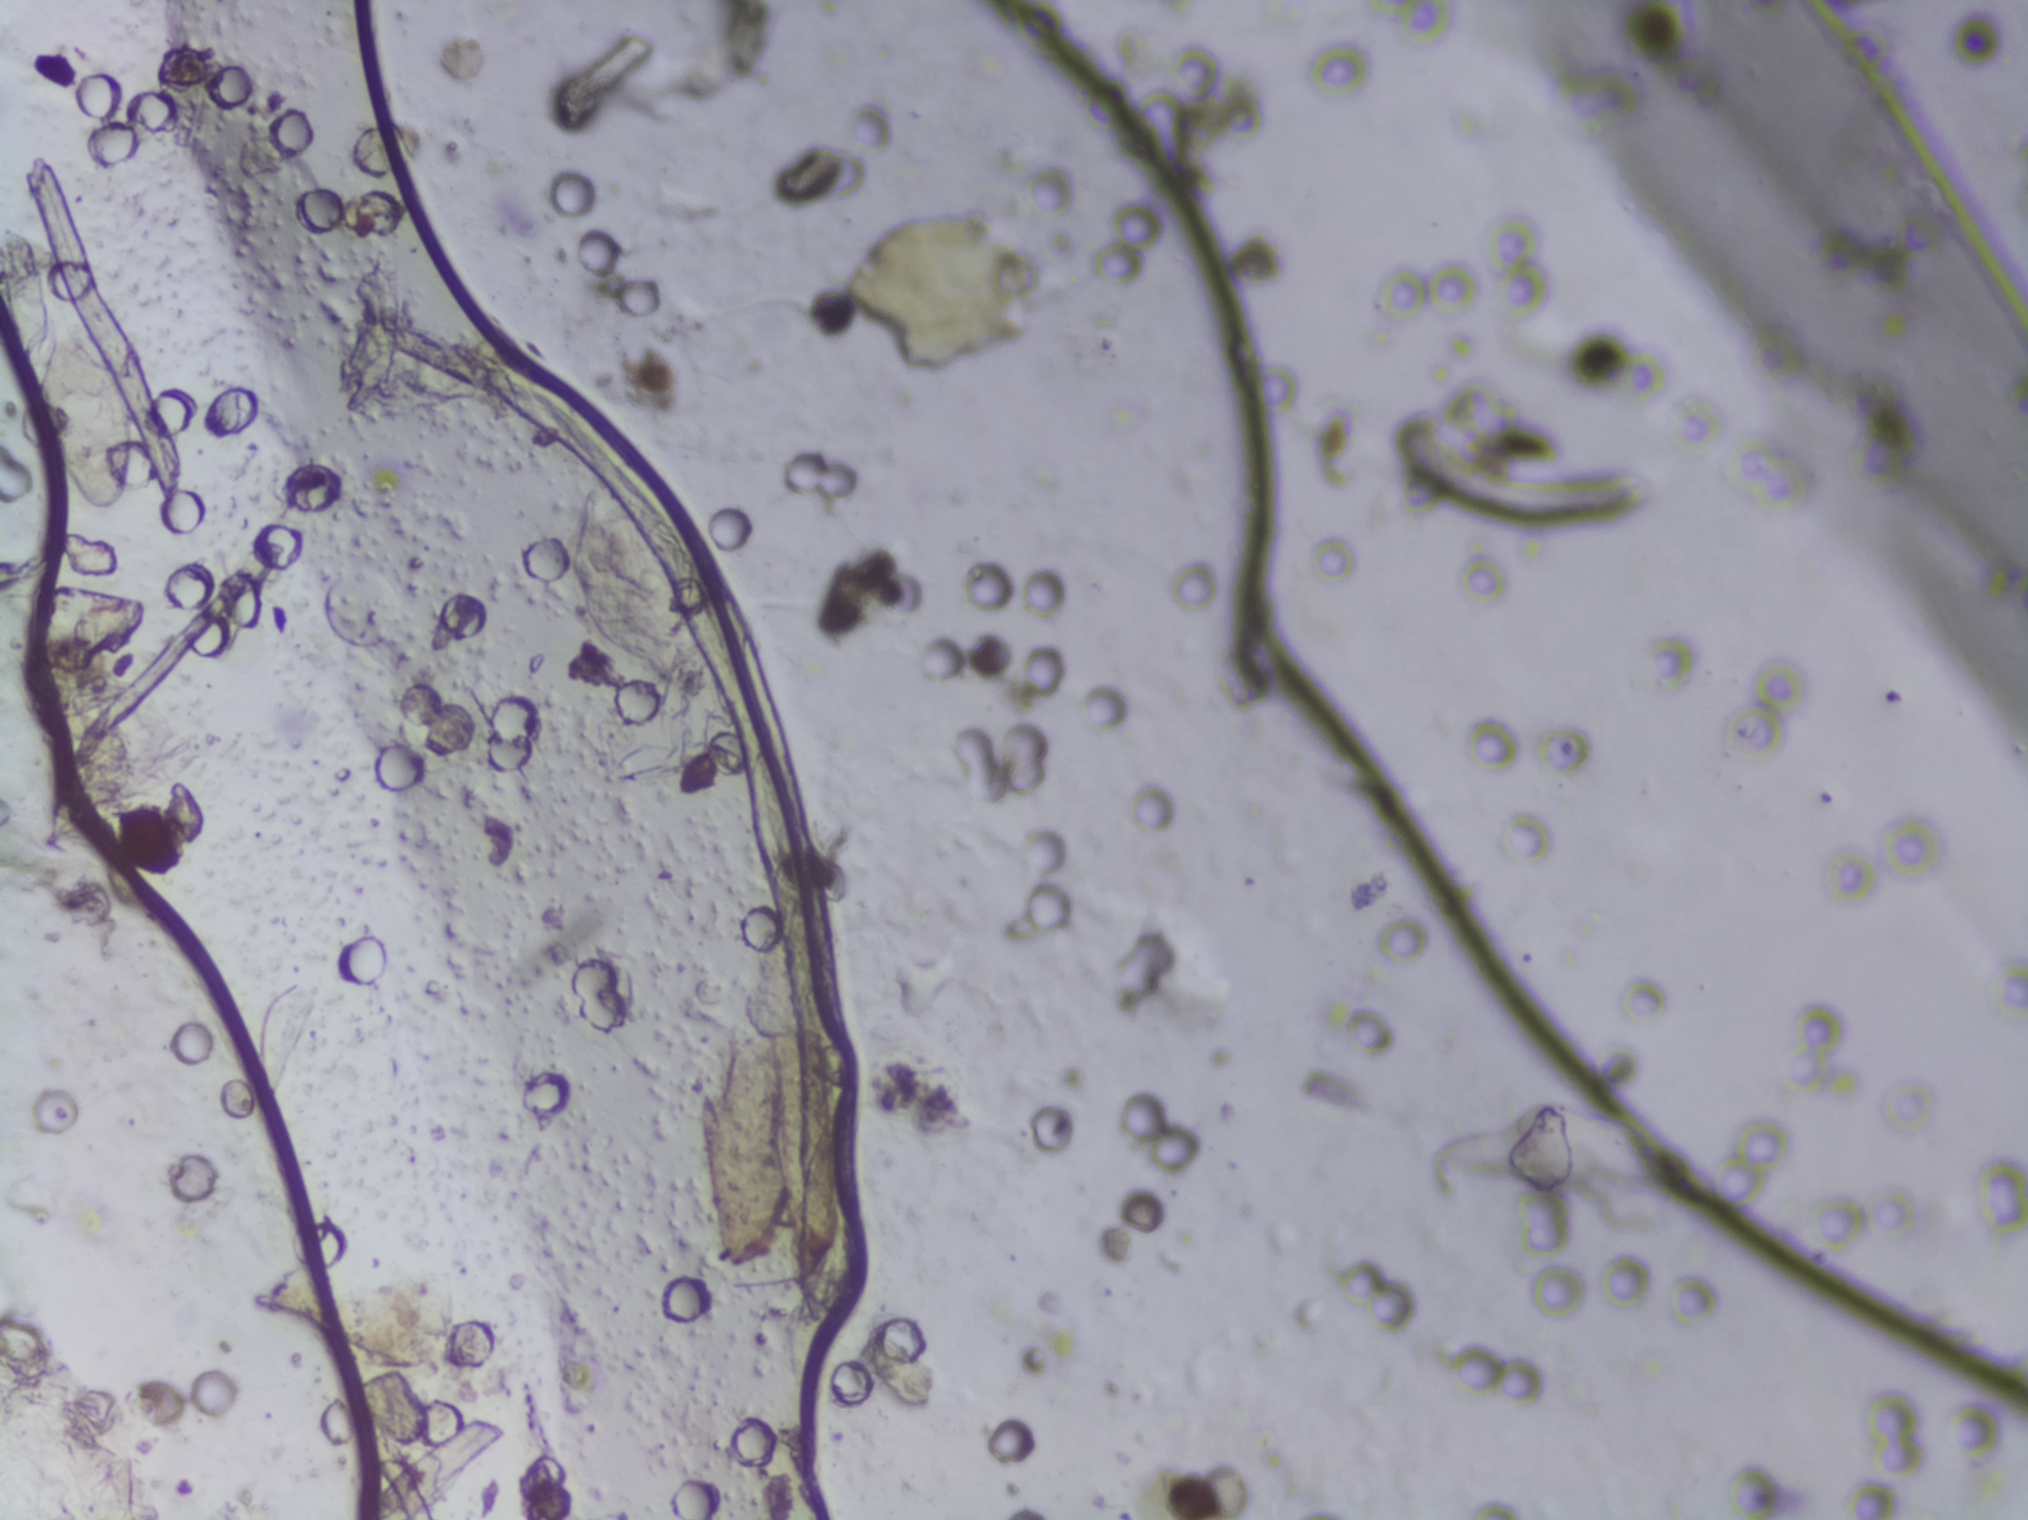
Photograph from an automated digital microscope: urine filter membrane, 4× objective.
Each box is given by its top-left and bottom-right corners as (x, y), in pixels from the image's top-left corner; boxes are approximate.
Two areas of this image are outlined as Schistosoma eggs, from left to right: top-left (27, 325), bottom-right (134, 513) and top-left (565, 486), bottom-right (687, 672). A single outlined area may contain several eggs.